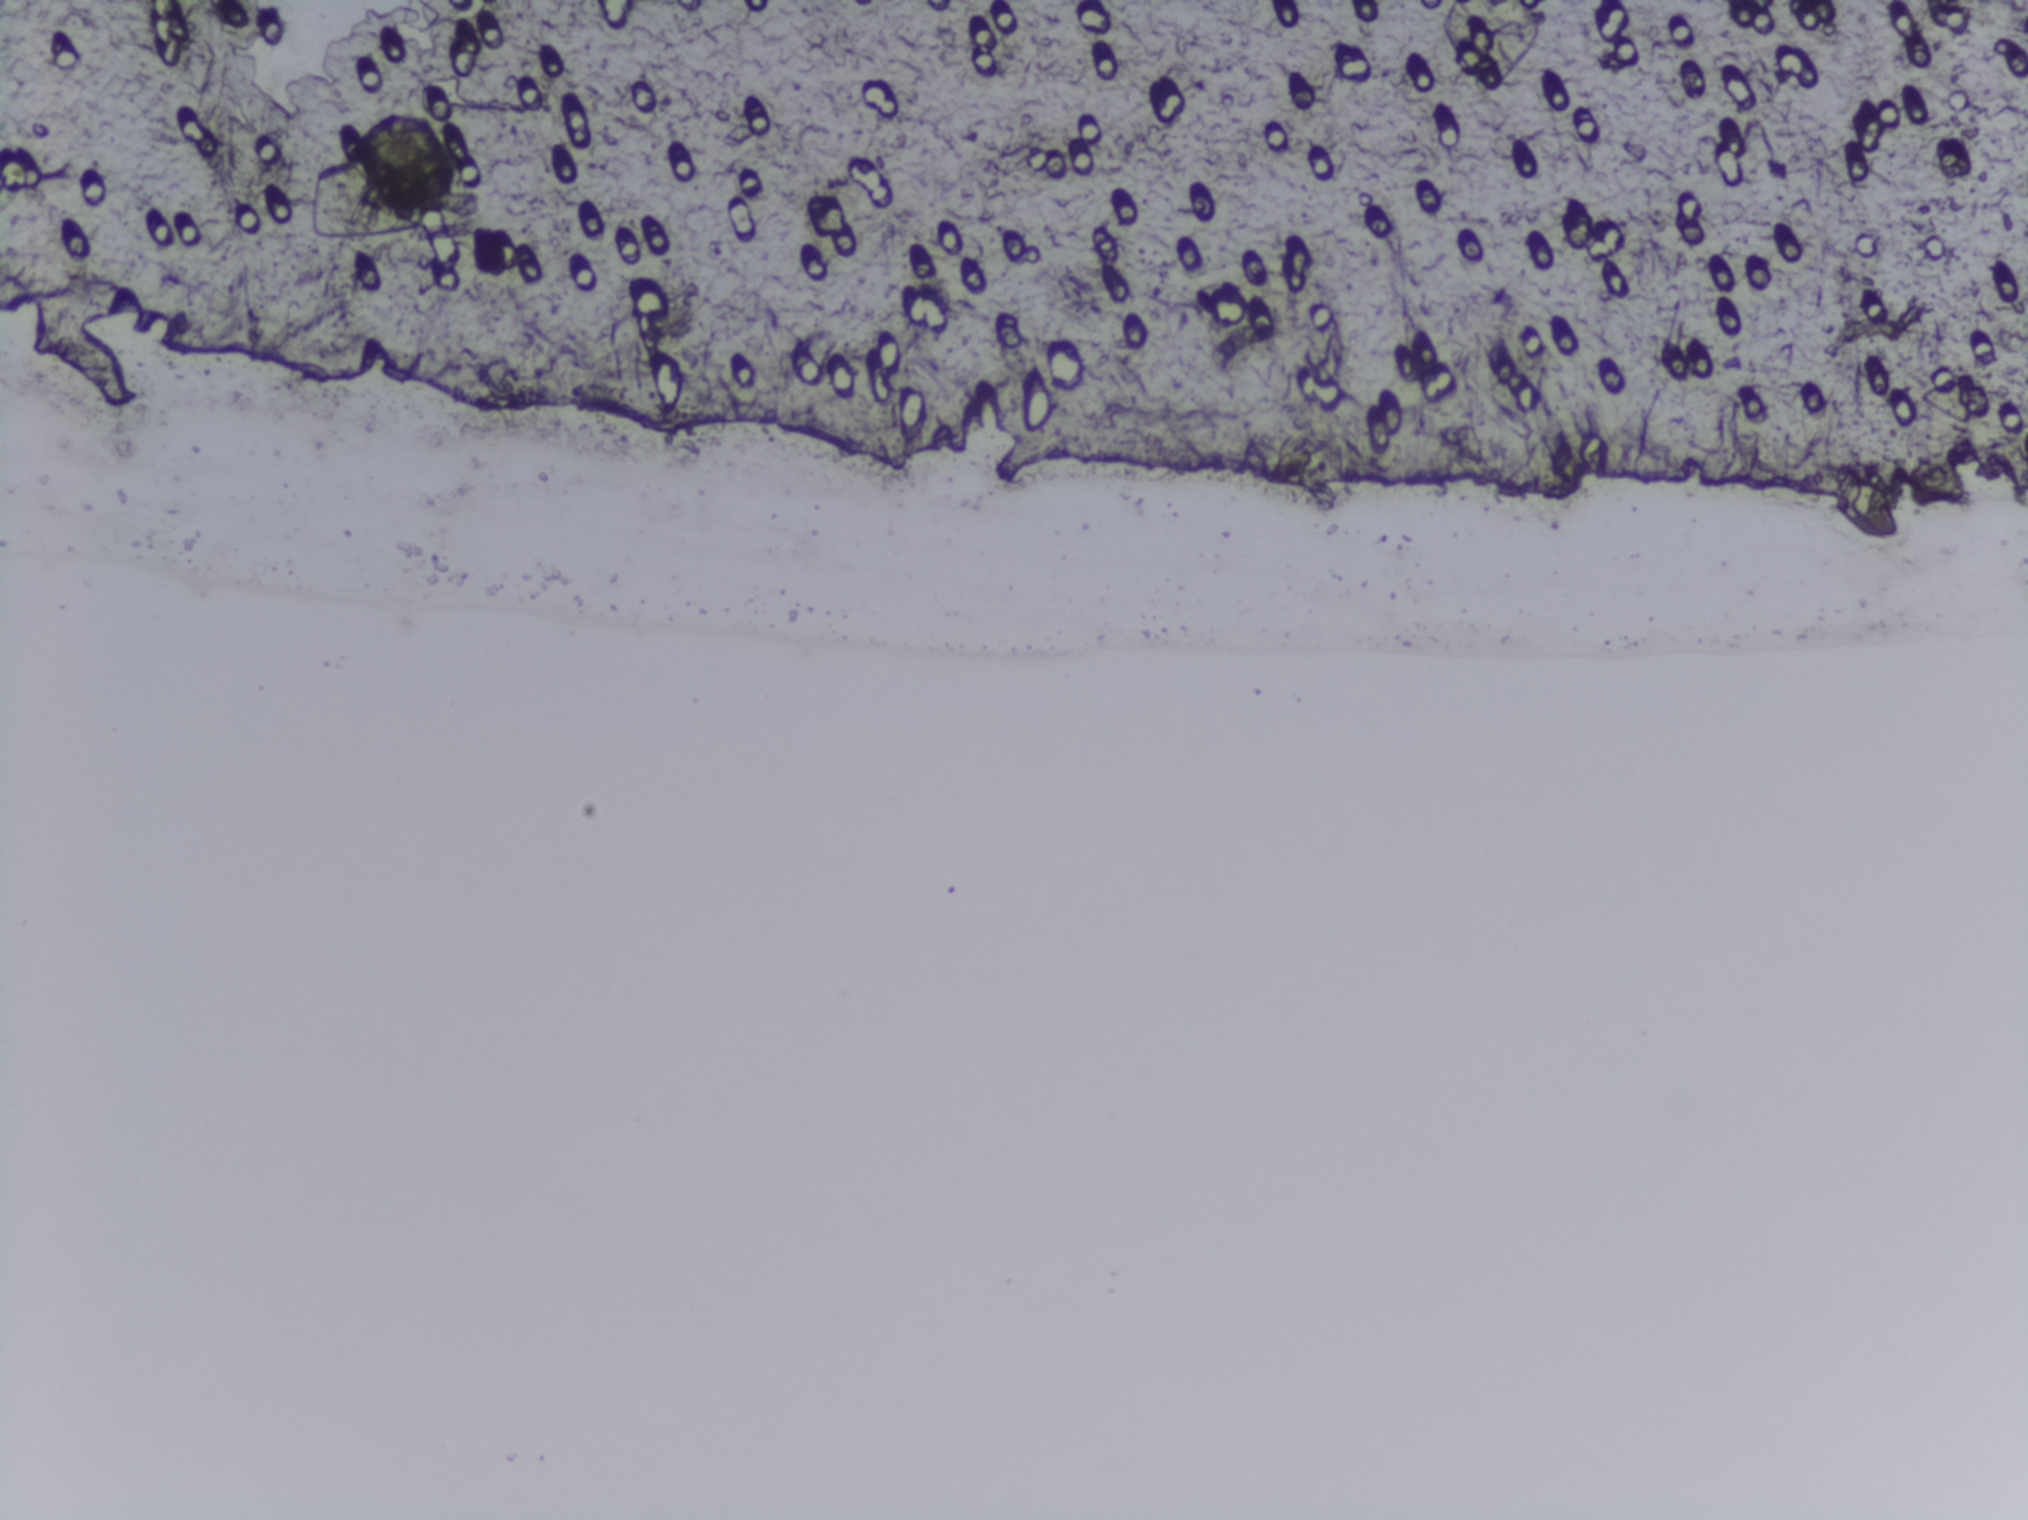
Microscope photograph (4× objective) of a membrane that a urine sample was filtered through.
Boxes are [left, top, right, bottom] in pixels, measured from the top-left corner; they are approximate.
The expert annotation outlines no Schistosoma egg in this image.